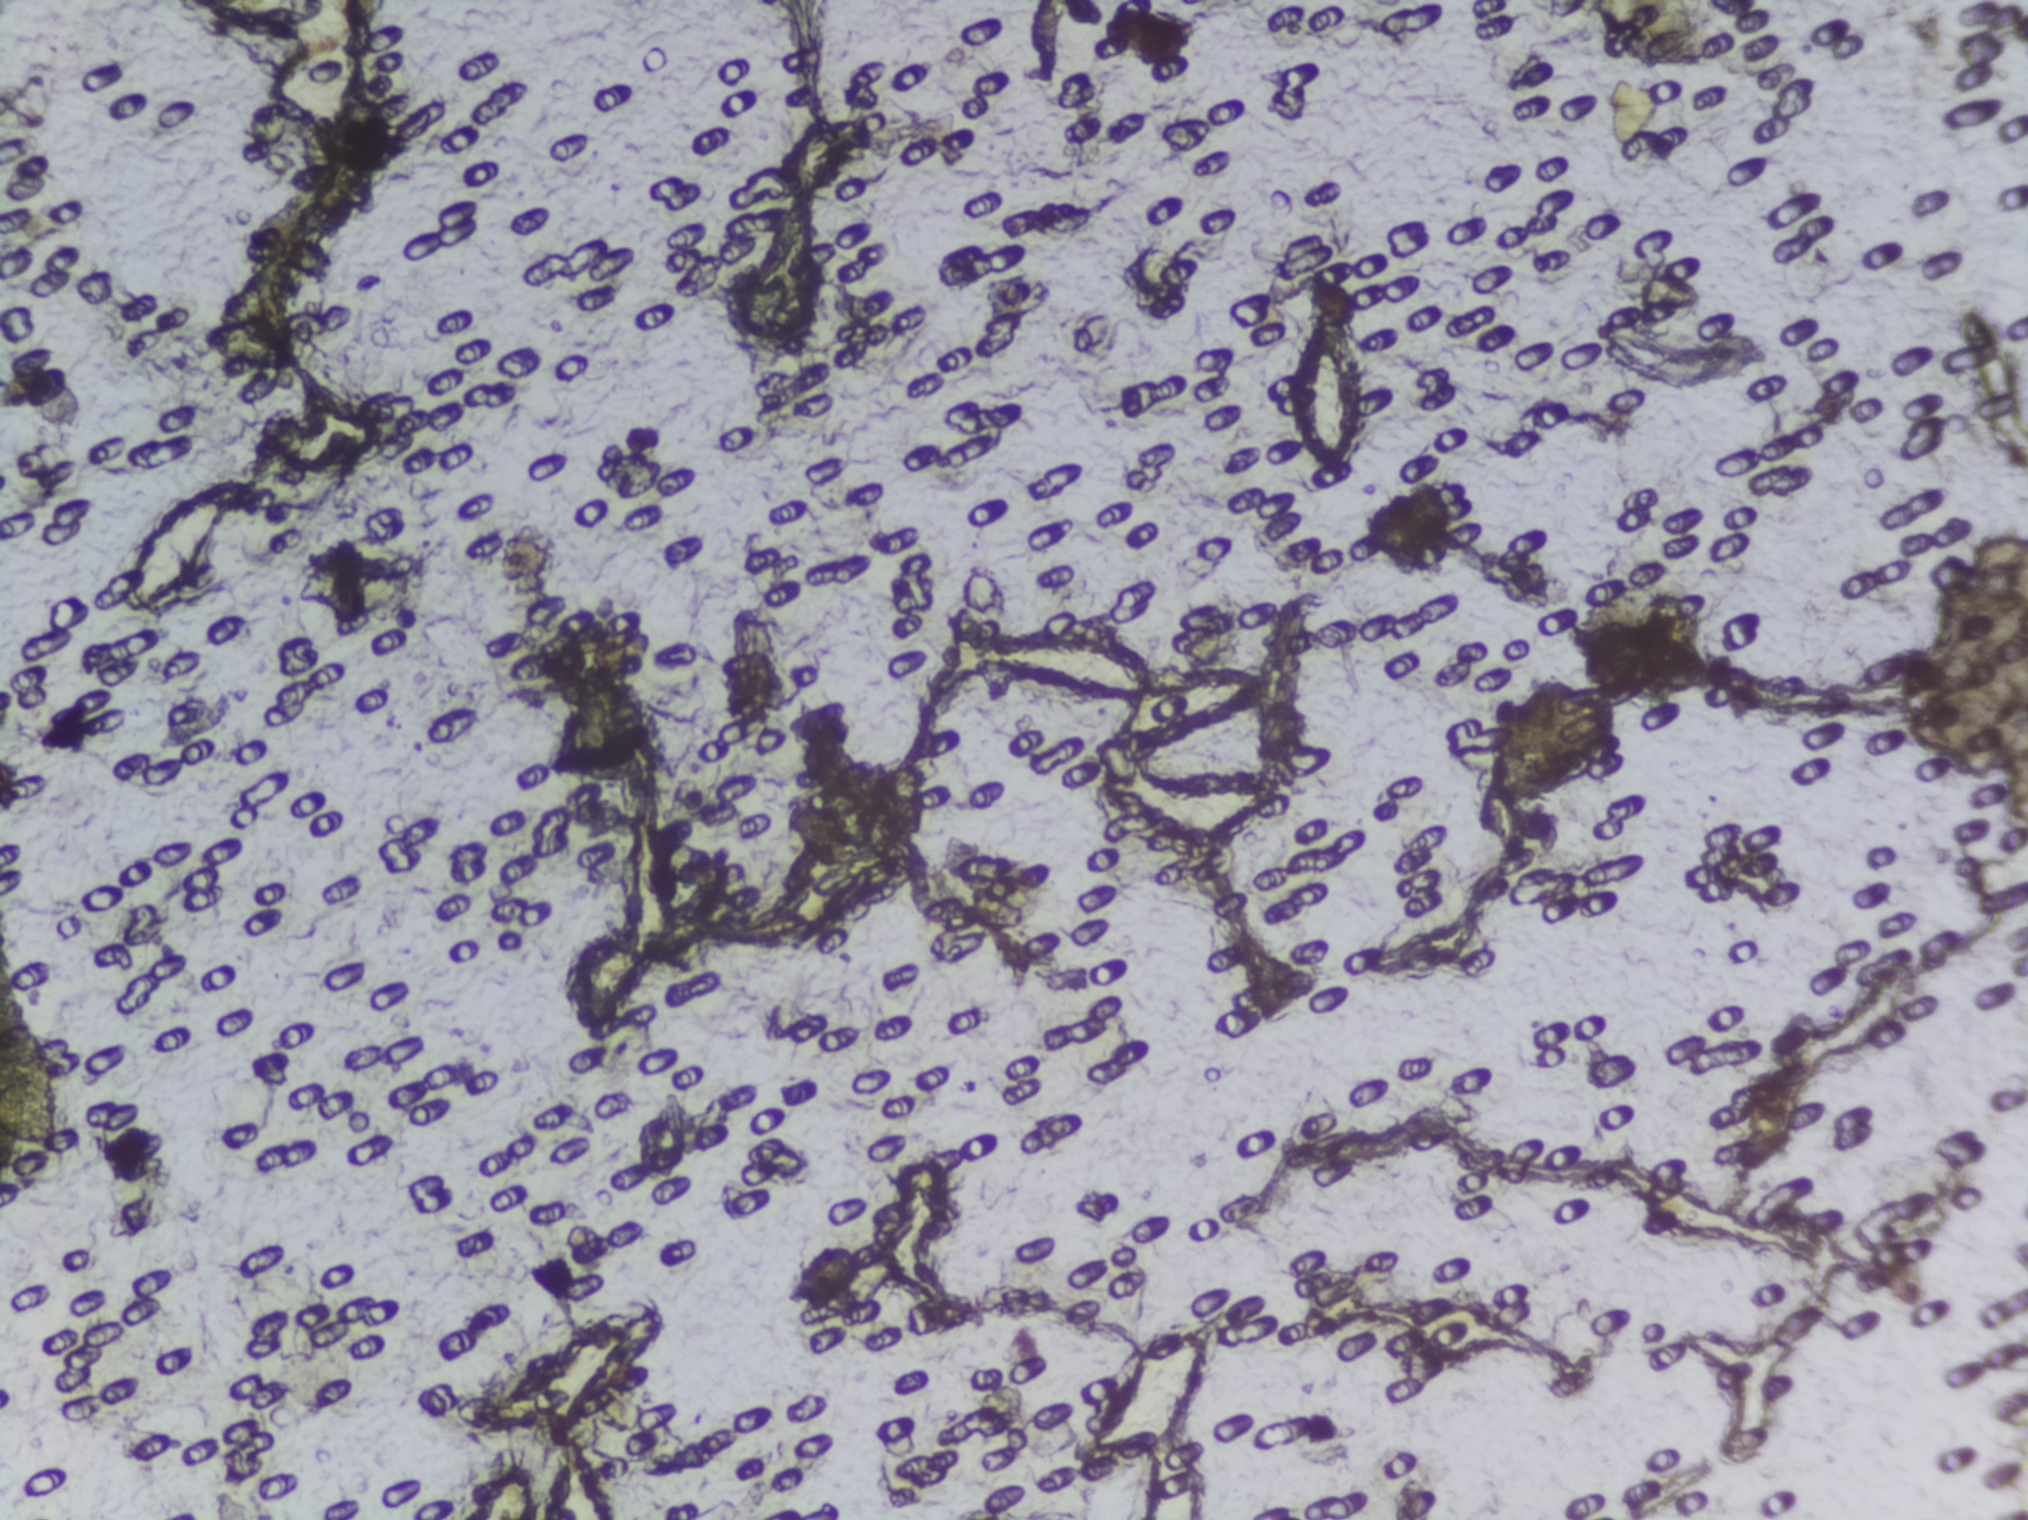
Urine filter membrane photographed through a 4× microscope objective.
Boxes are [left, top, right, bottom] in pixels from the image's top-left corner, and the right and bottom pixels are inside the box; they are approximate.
{"schistosoma_egg_areas_xyxy_px": [[0, 929, 102, 1220], [1468, 685, 1626, 816]]} Area 1 reaches the left edge of the frame.
An outlined area can hold more than one egg.